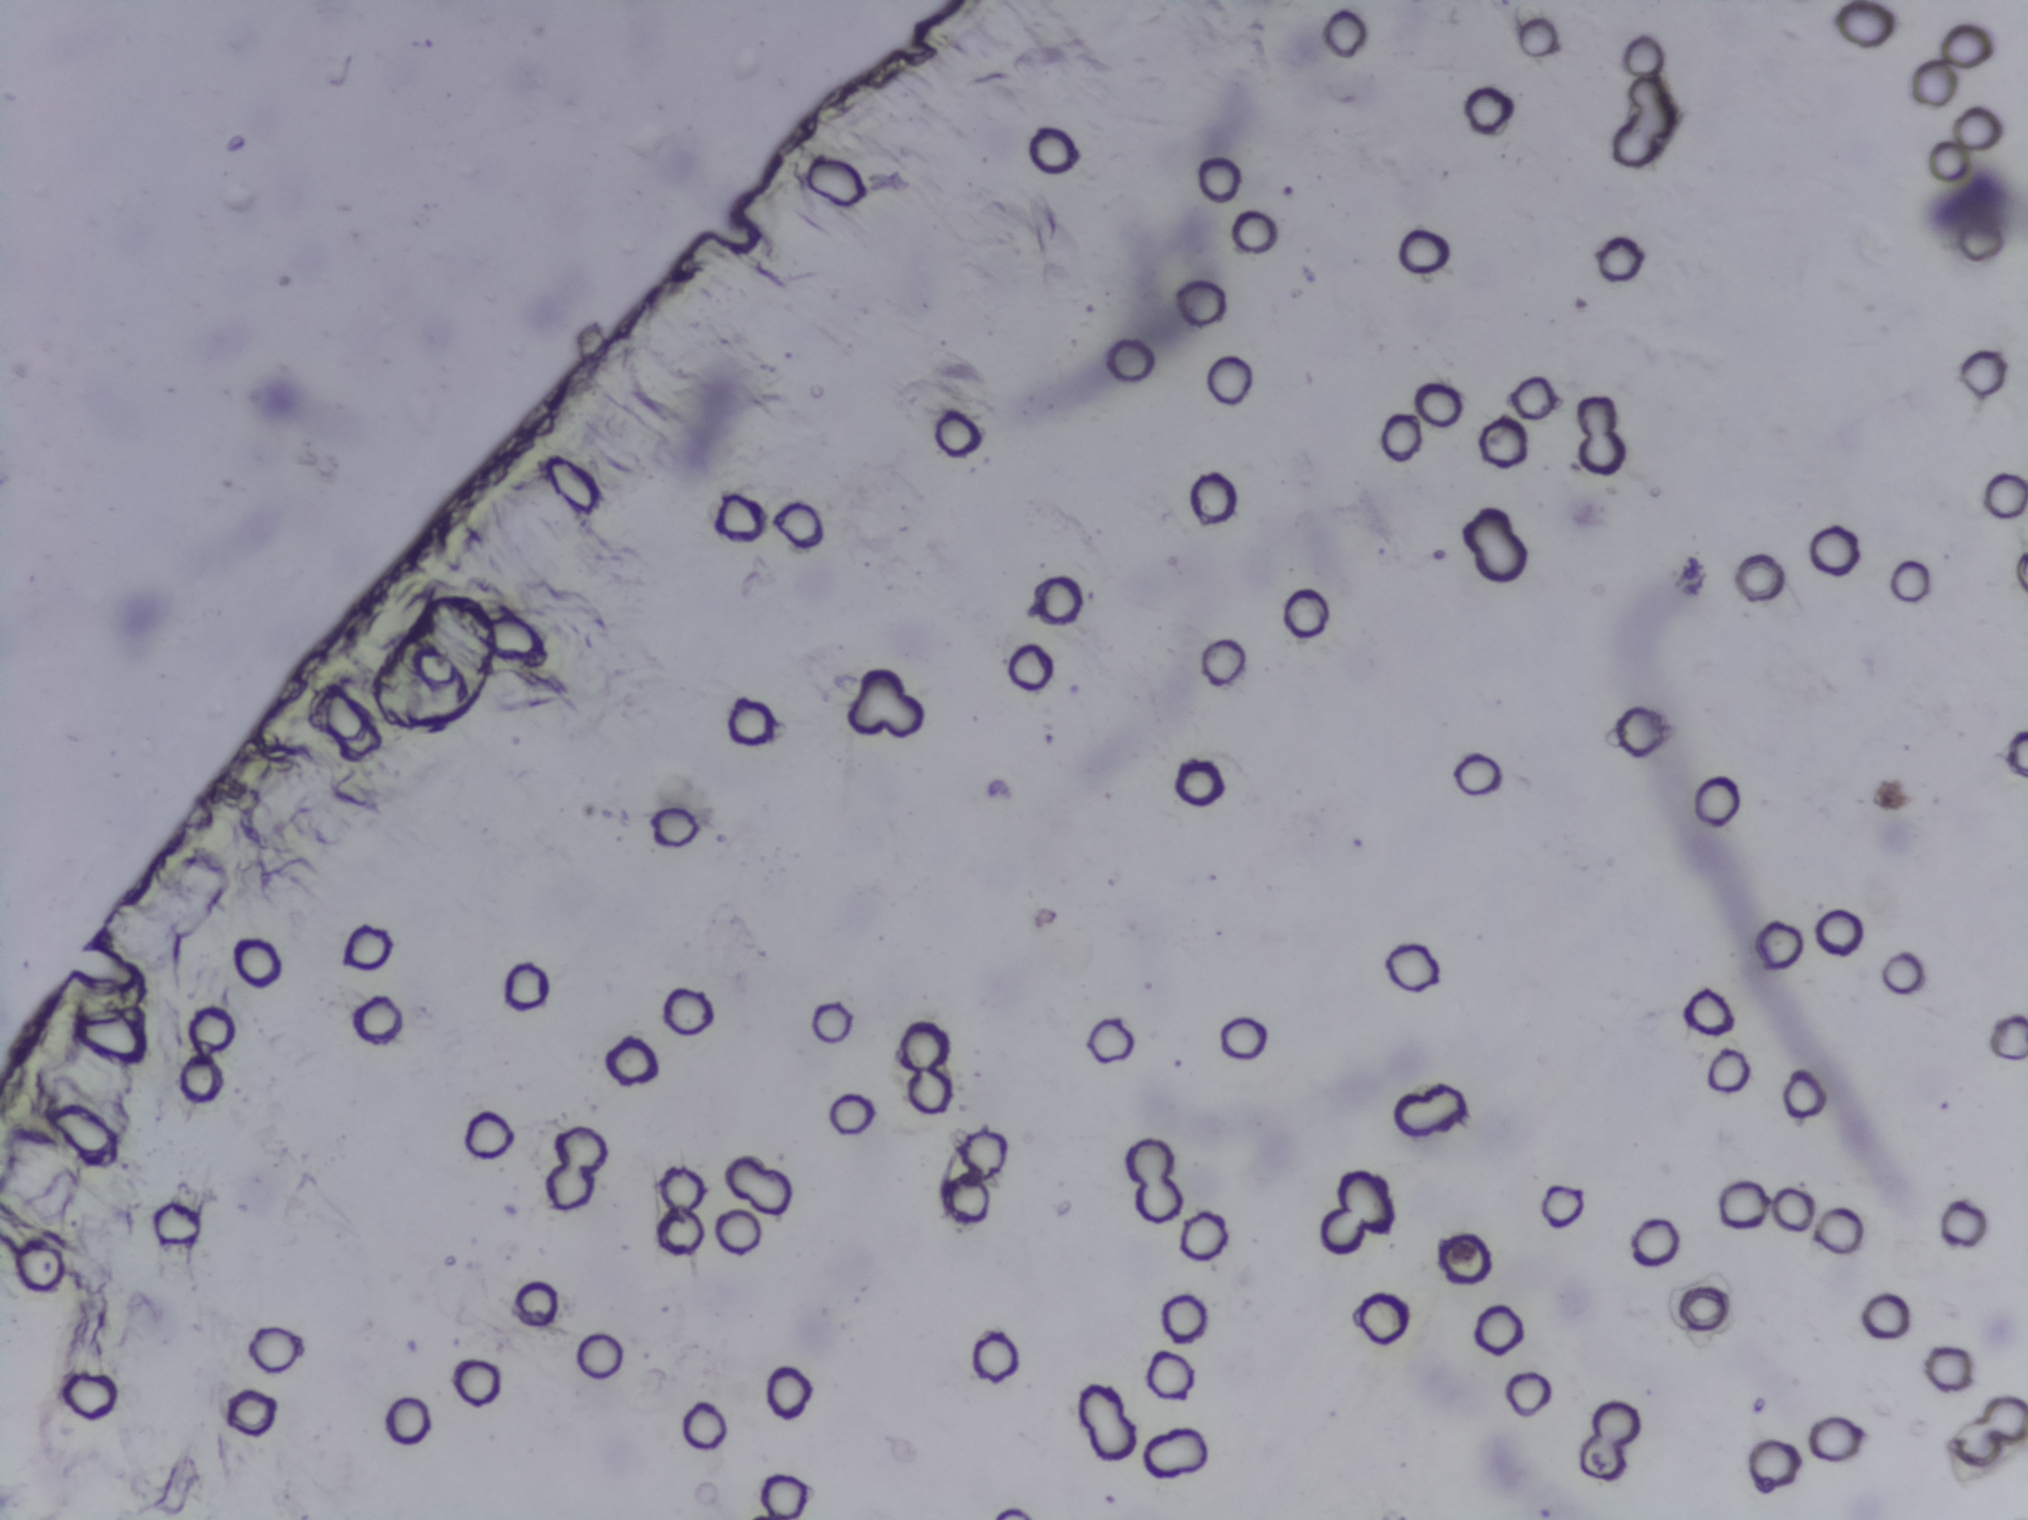
Photomicrograph of a urine filtration membrane, 4× objective.
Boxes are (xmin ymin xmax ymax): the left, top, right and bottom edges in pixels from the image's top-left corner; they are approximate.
No area of this image was outlined as a Schistosoma egg.